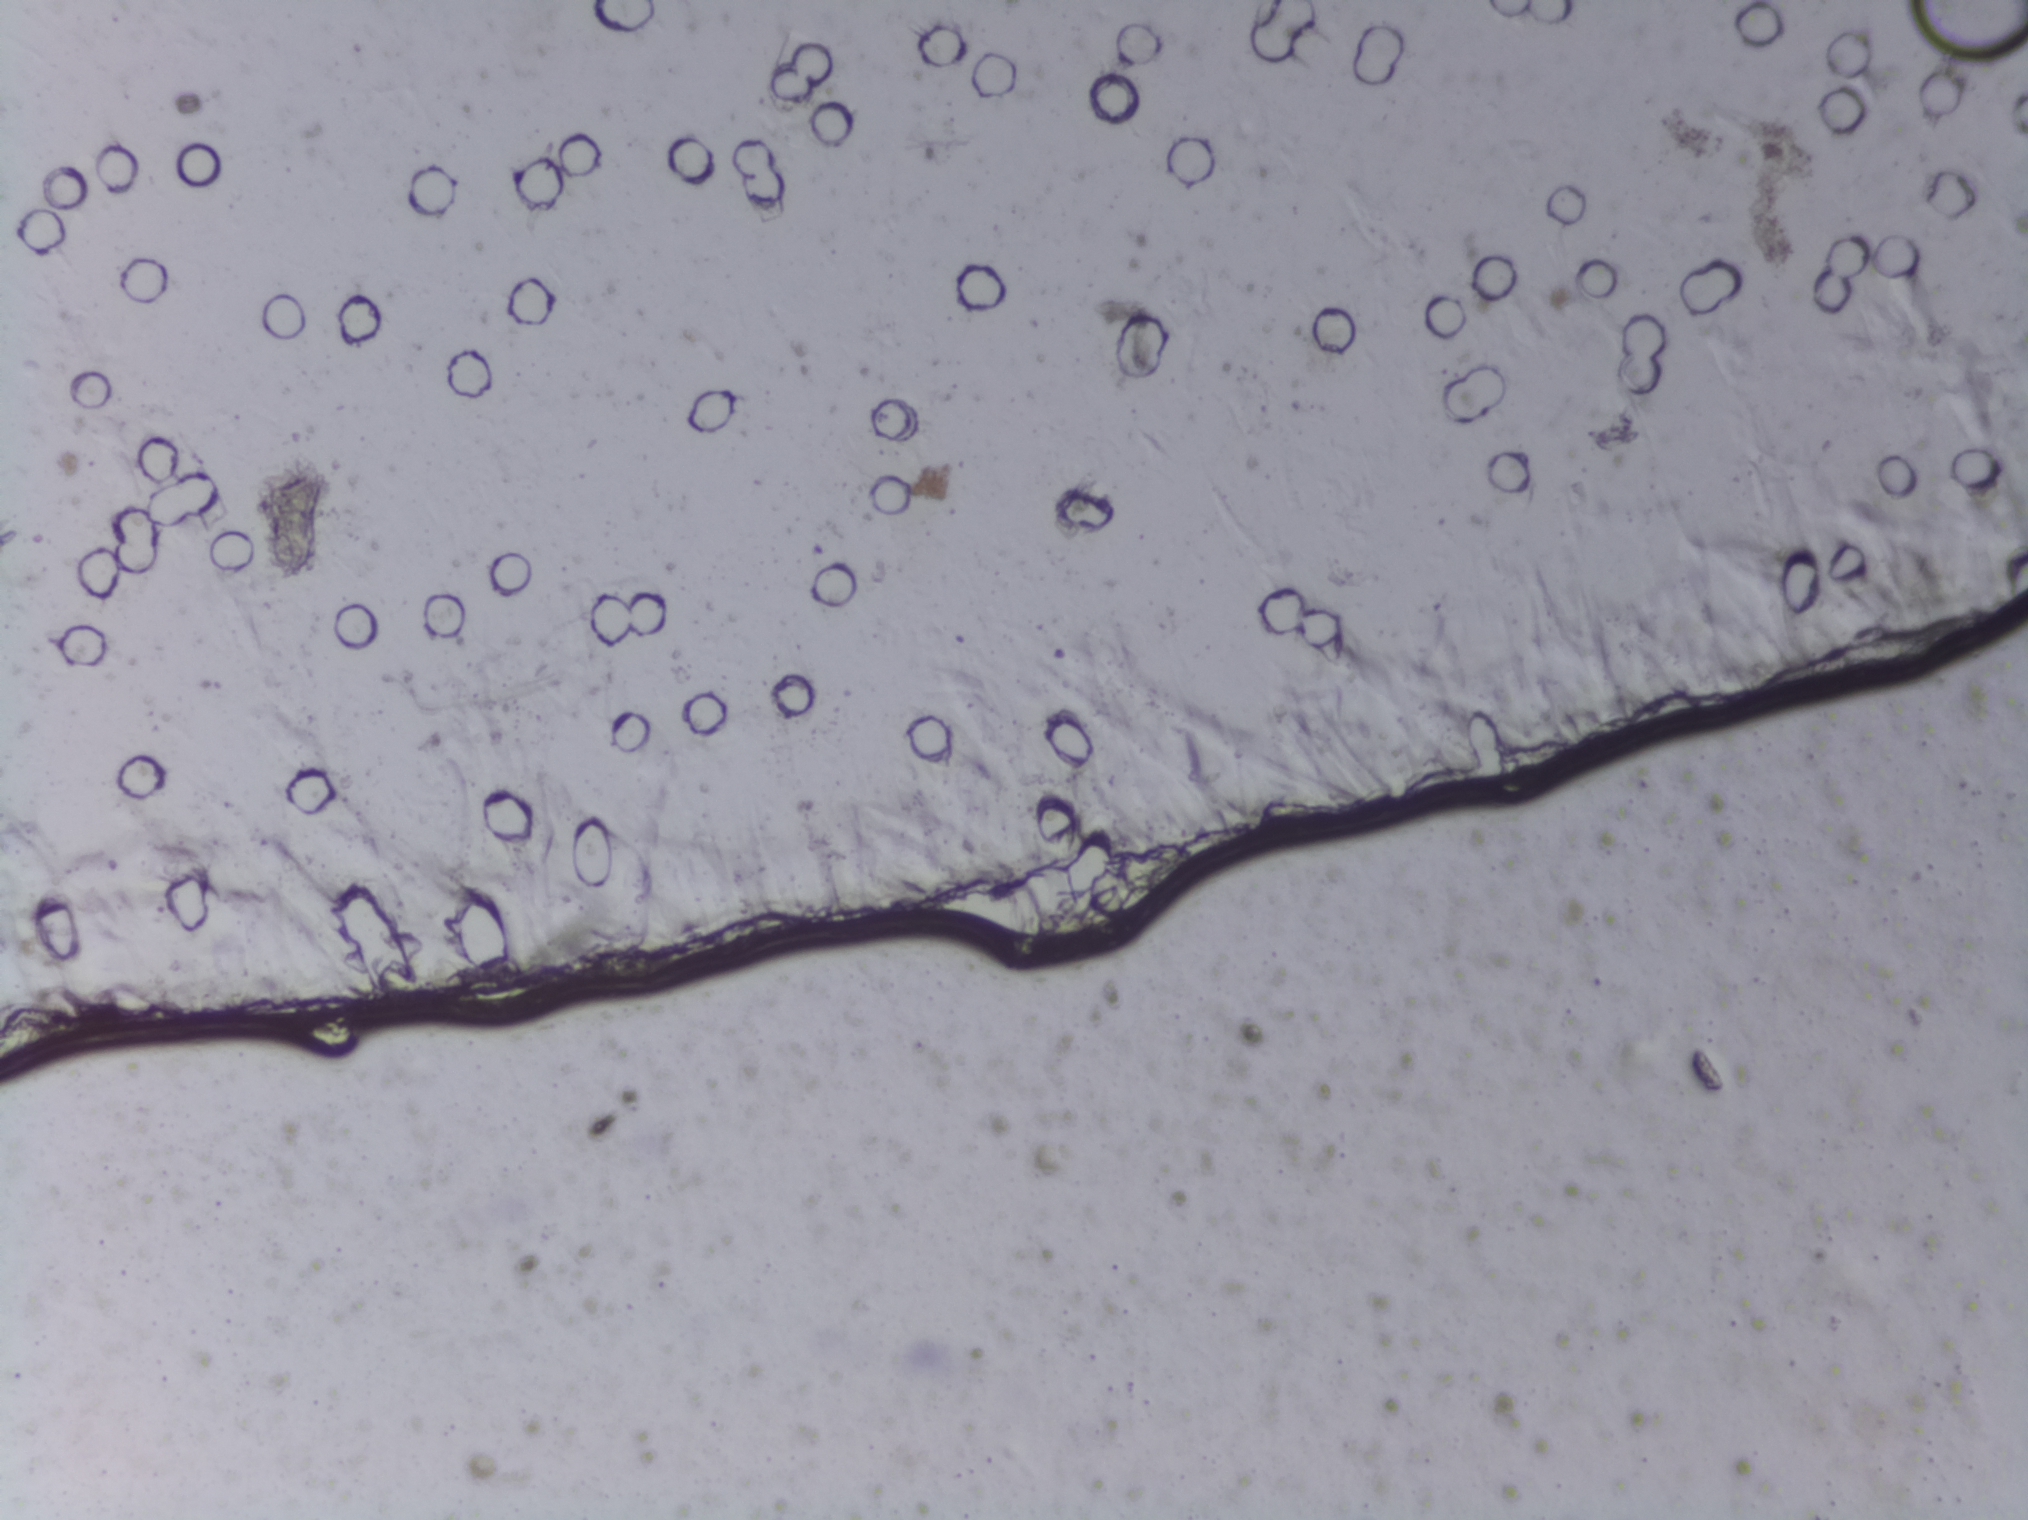
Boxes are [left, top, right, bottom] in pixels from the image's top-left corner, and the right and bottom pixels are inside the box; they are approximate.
The expert annotation marks no Schistosoma egg in this field of view.
Urine filtration membrane under a 4× objective, photographed by an automated digital microscope. Field of view: about 1.5 mm wide and 1.1 mm high.